Photomicrograph of a urine filtration membrane, 4× objective.
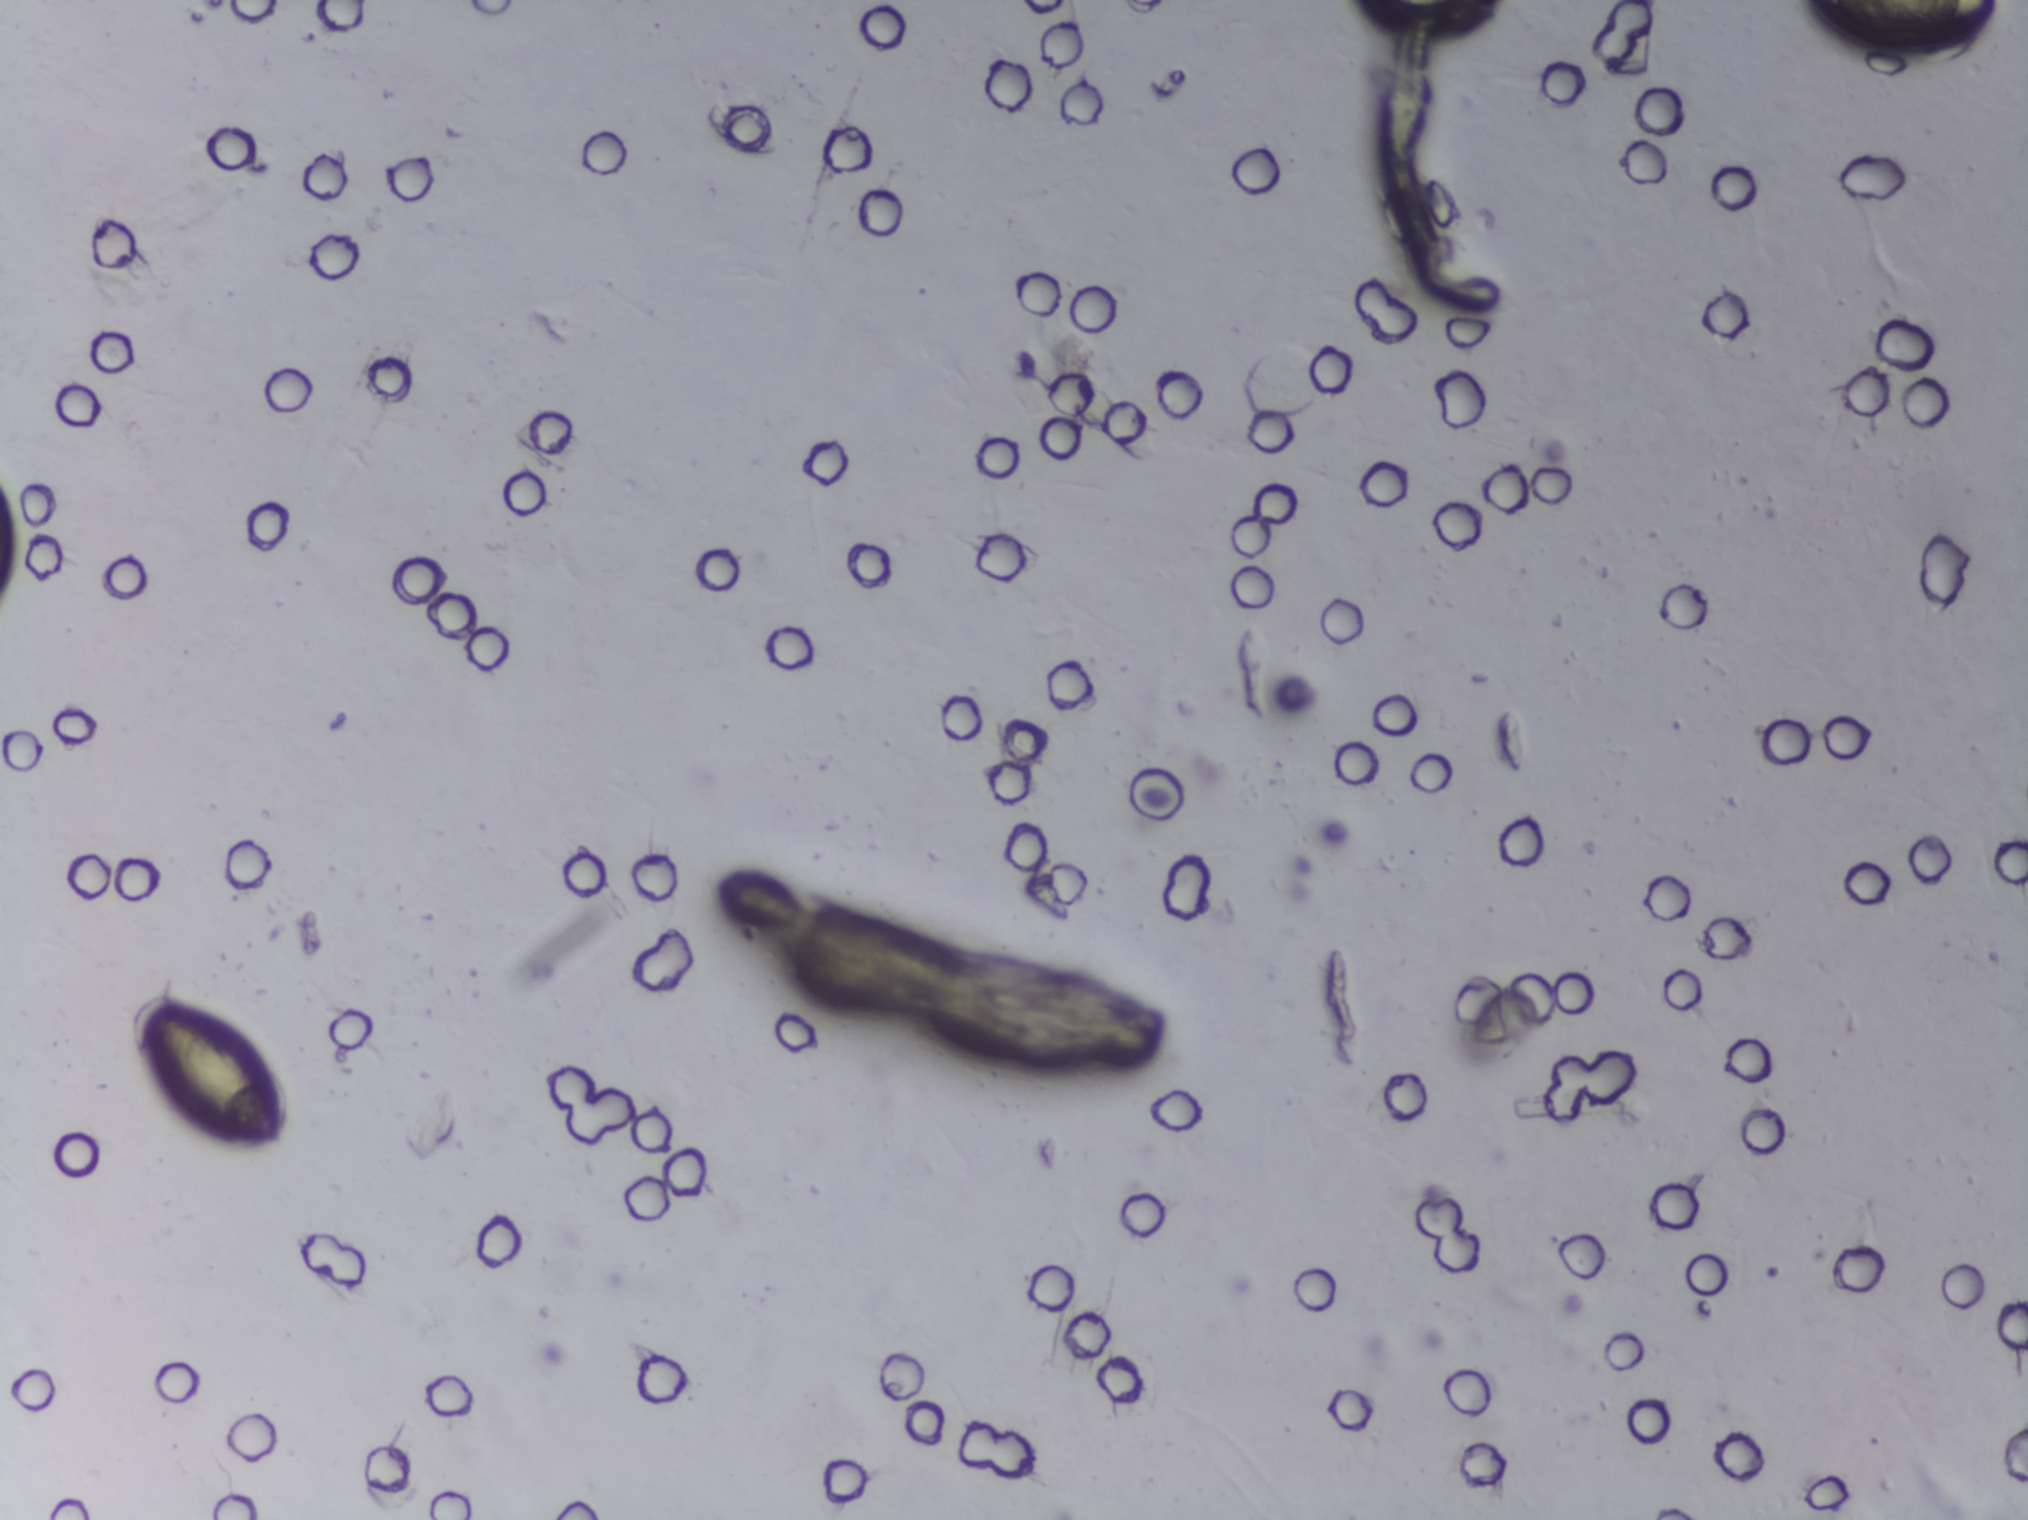
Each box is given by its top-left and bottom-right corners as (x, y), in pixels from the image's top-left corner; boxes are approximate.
Outlined Schistosoma egg areas, left to right:
1. top-left (146, 999), bottom-right (286, 1147)
2. top-left (1798, 0), bottom-right (1999, 52) (reaching the top edge of the frame)
Marked pixels, not the boxes around them: about 0.7% of the image. Eggs that touch can end up inside the same outlined area. A marked egg may occasionally be S. mansoni rather than S. haematobium.